Urine filter membrane photographed through a 4× microscope objective.
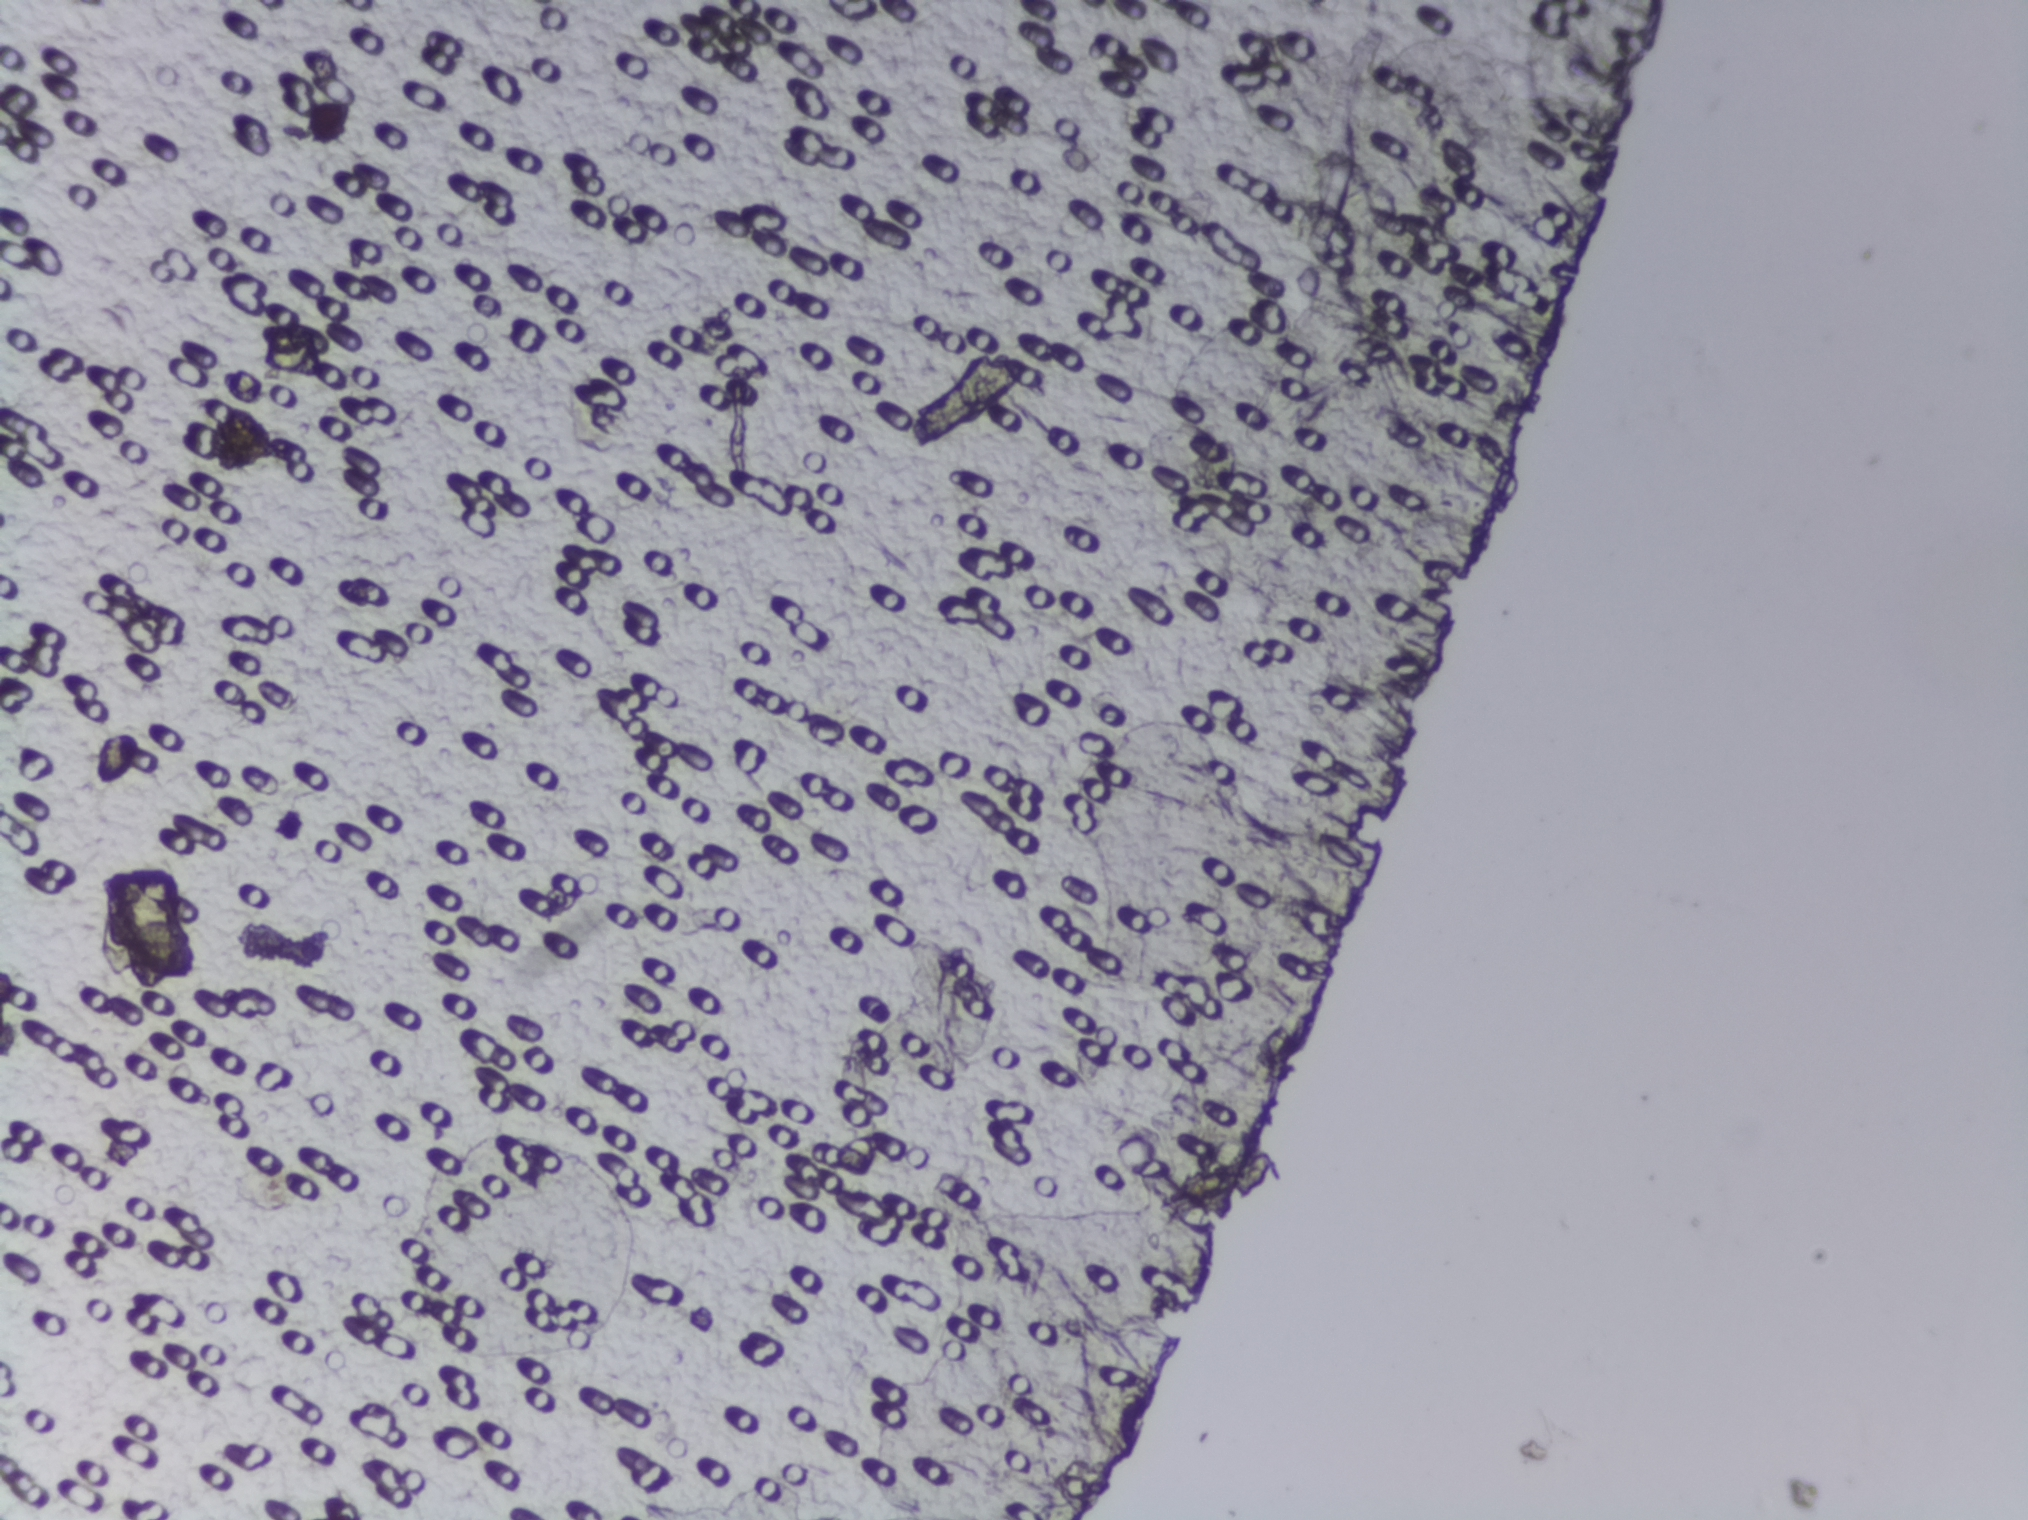
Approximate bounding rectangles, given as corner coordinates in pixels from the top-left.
No area of this image was outlined as a Schistosoma egg.